Photomicrograph of a urine filtration membrane, 4× objective. The image covers about 1.5 × 1.1 mm of the membrane.
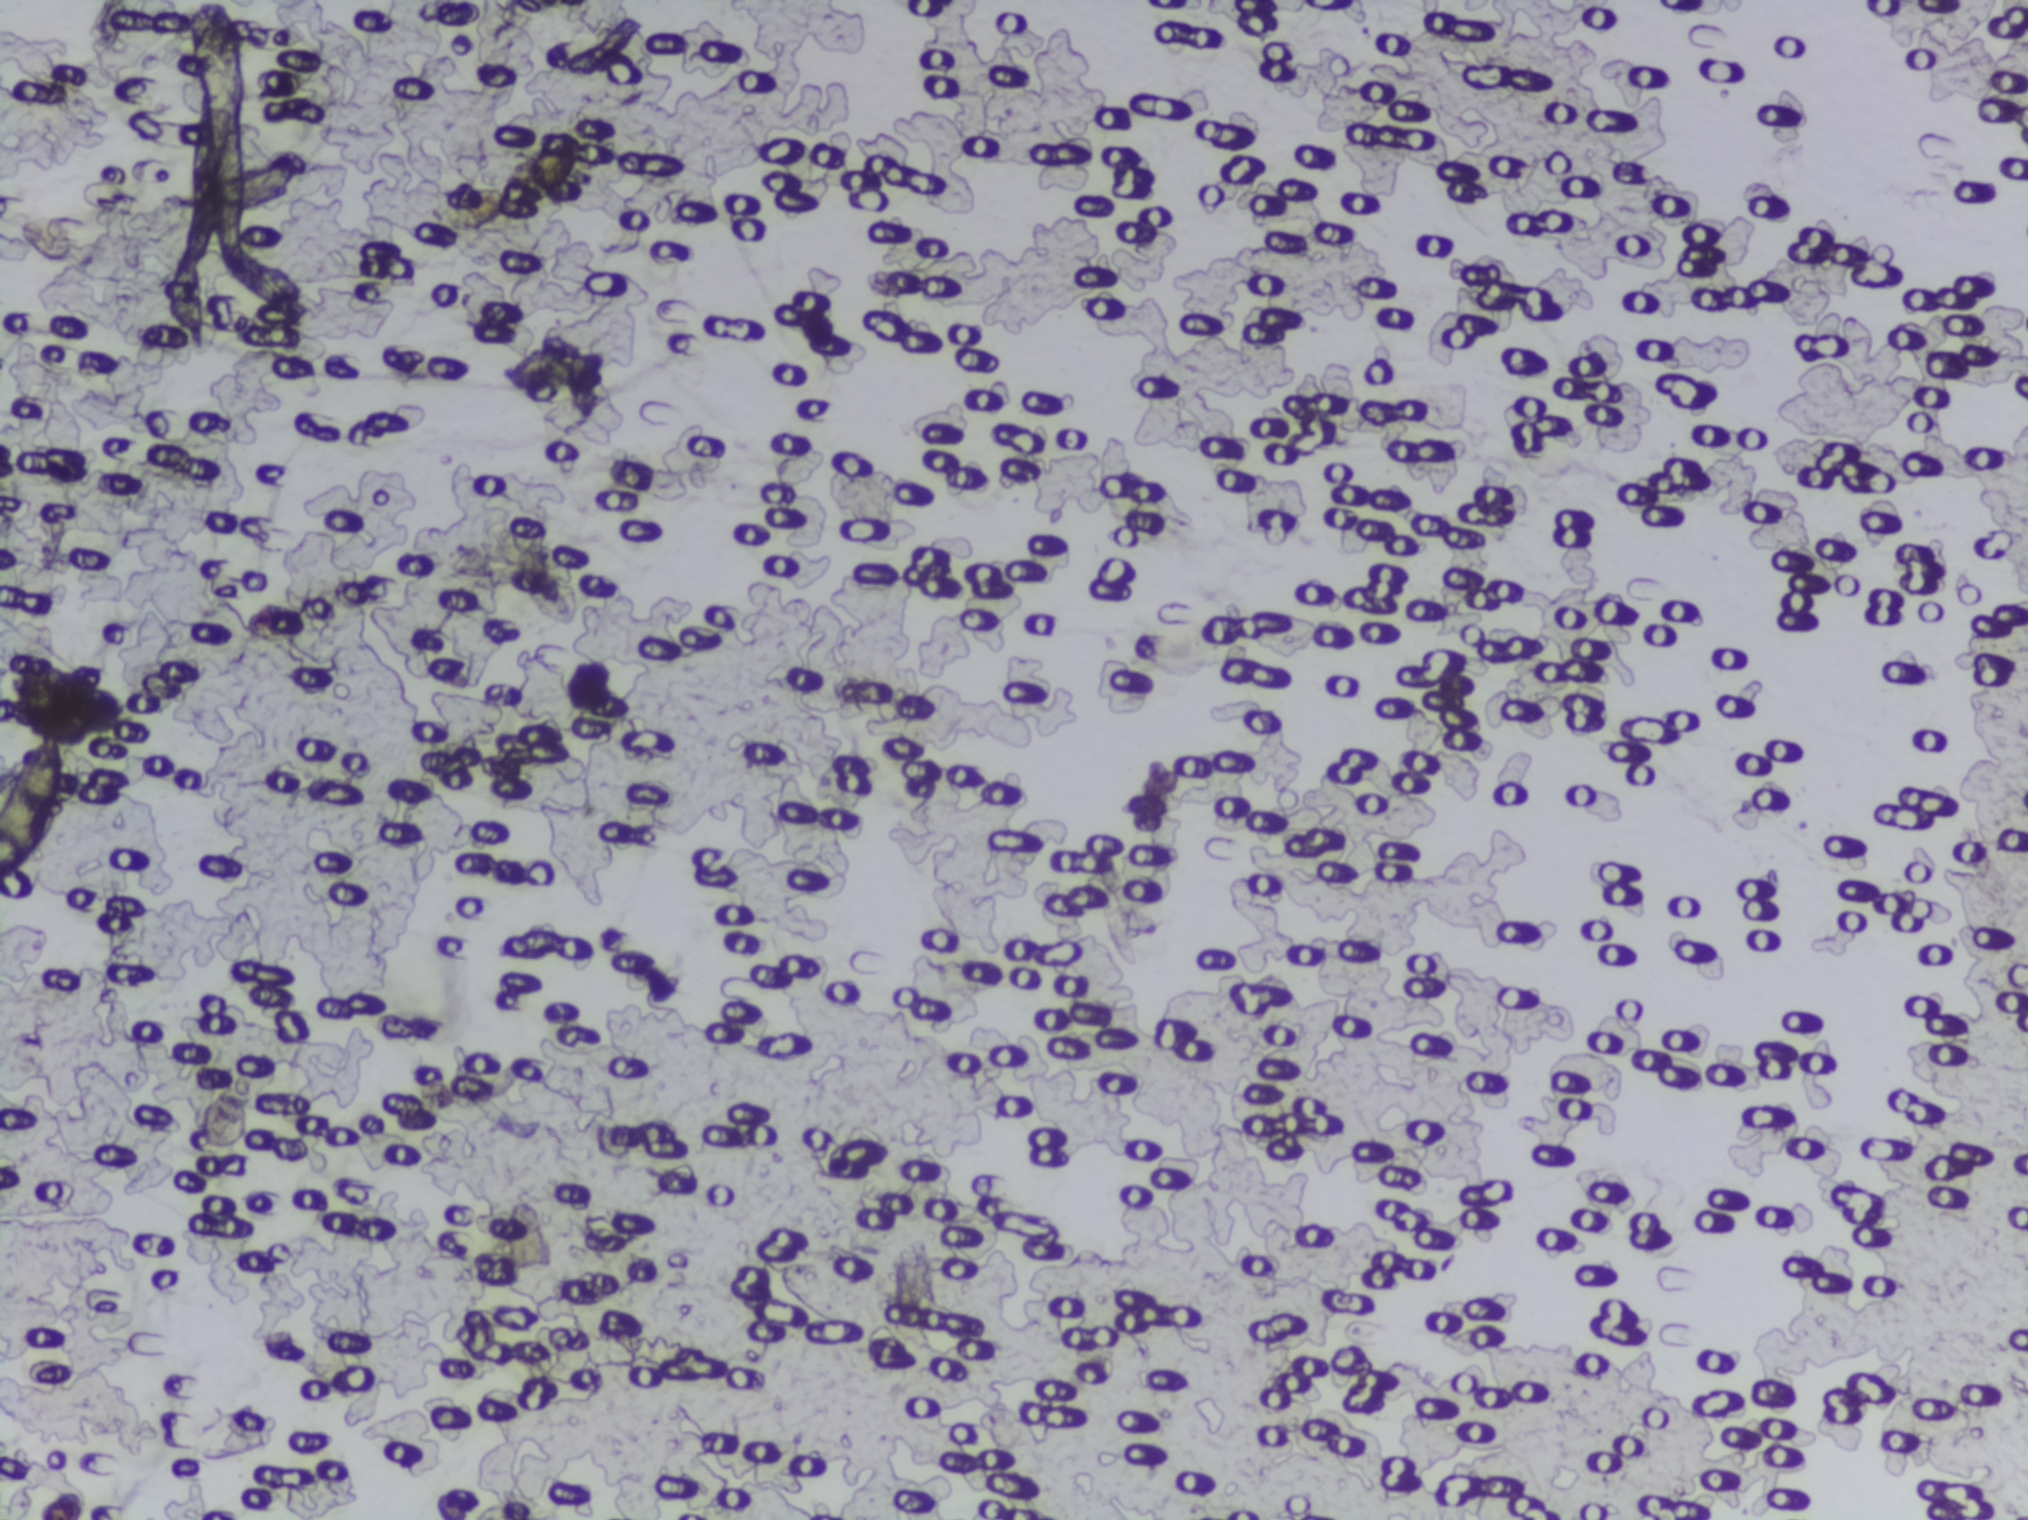
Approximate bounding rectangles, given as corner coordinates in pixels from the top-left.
Schistosoma eggs are outlined in the expert annotation at (x1=0, y1=718, x2=91, y2=906) (reaching the left edge of the frame). A single outlined area may contain several eggs.